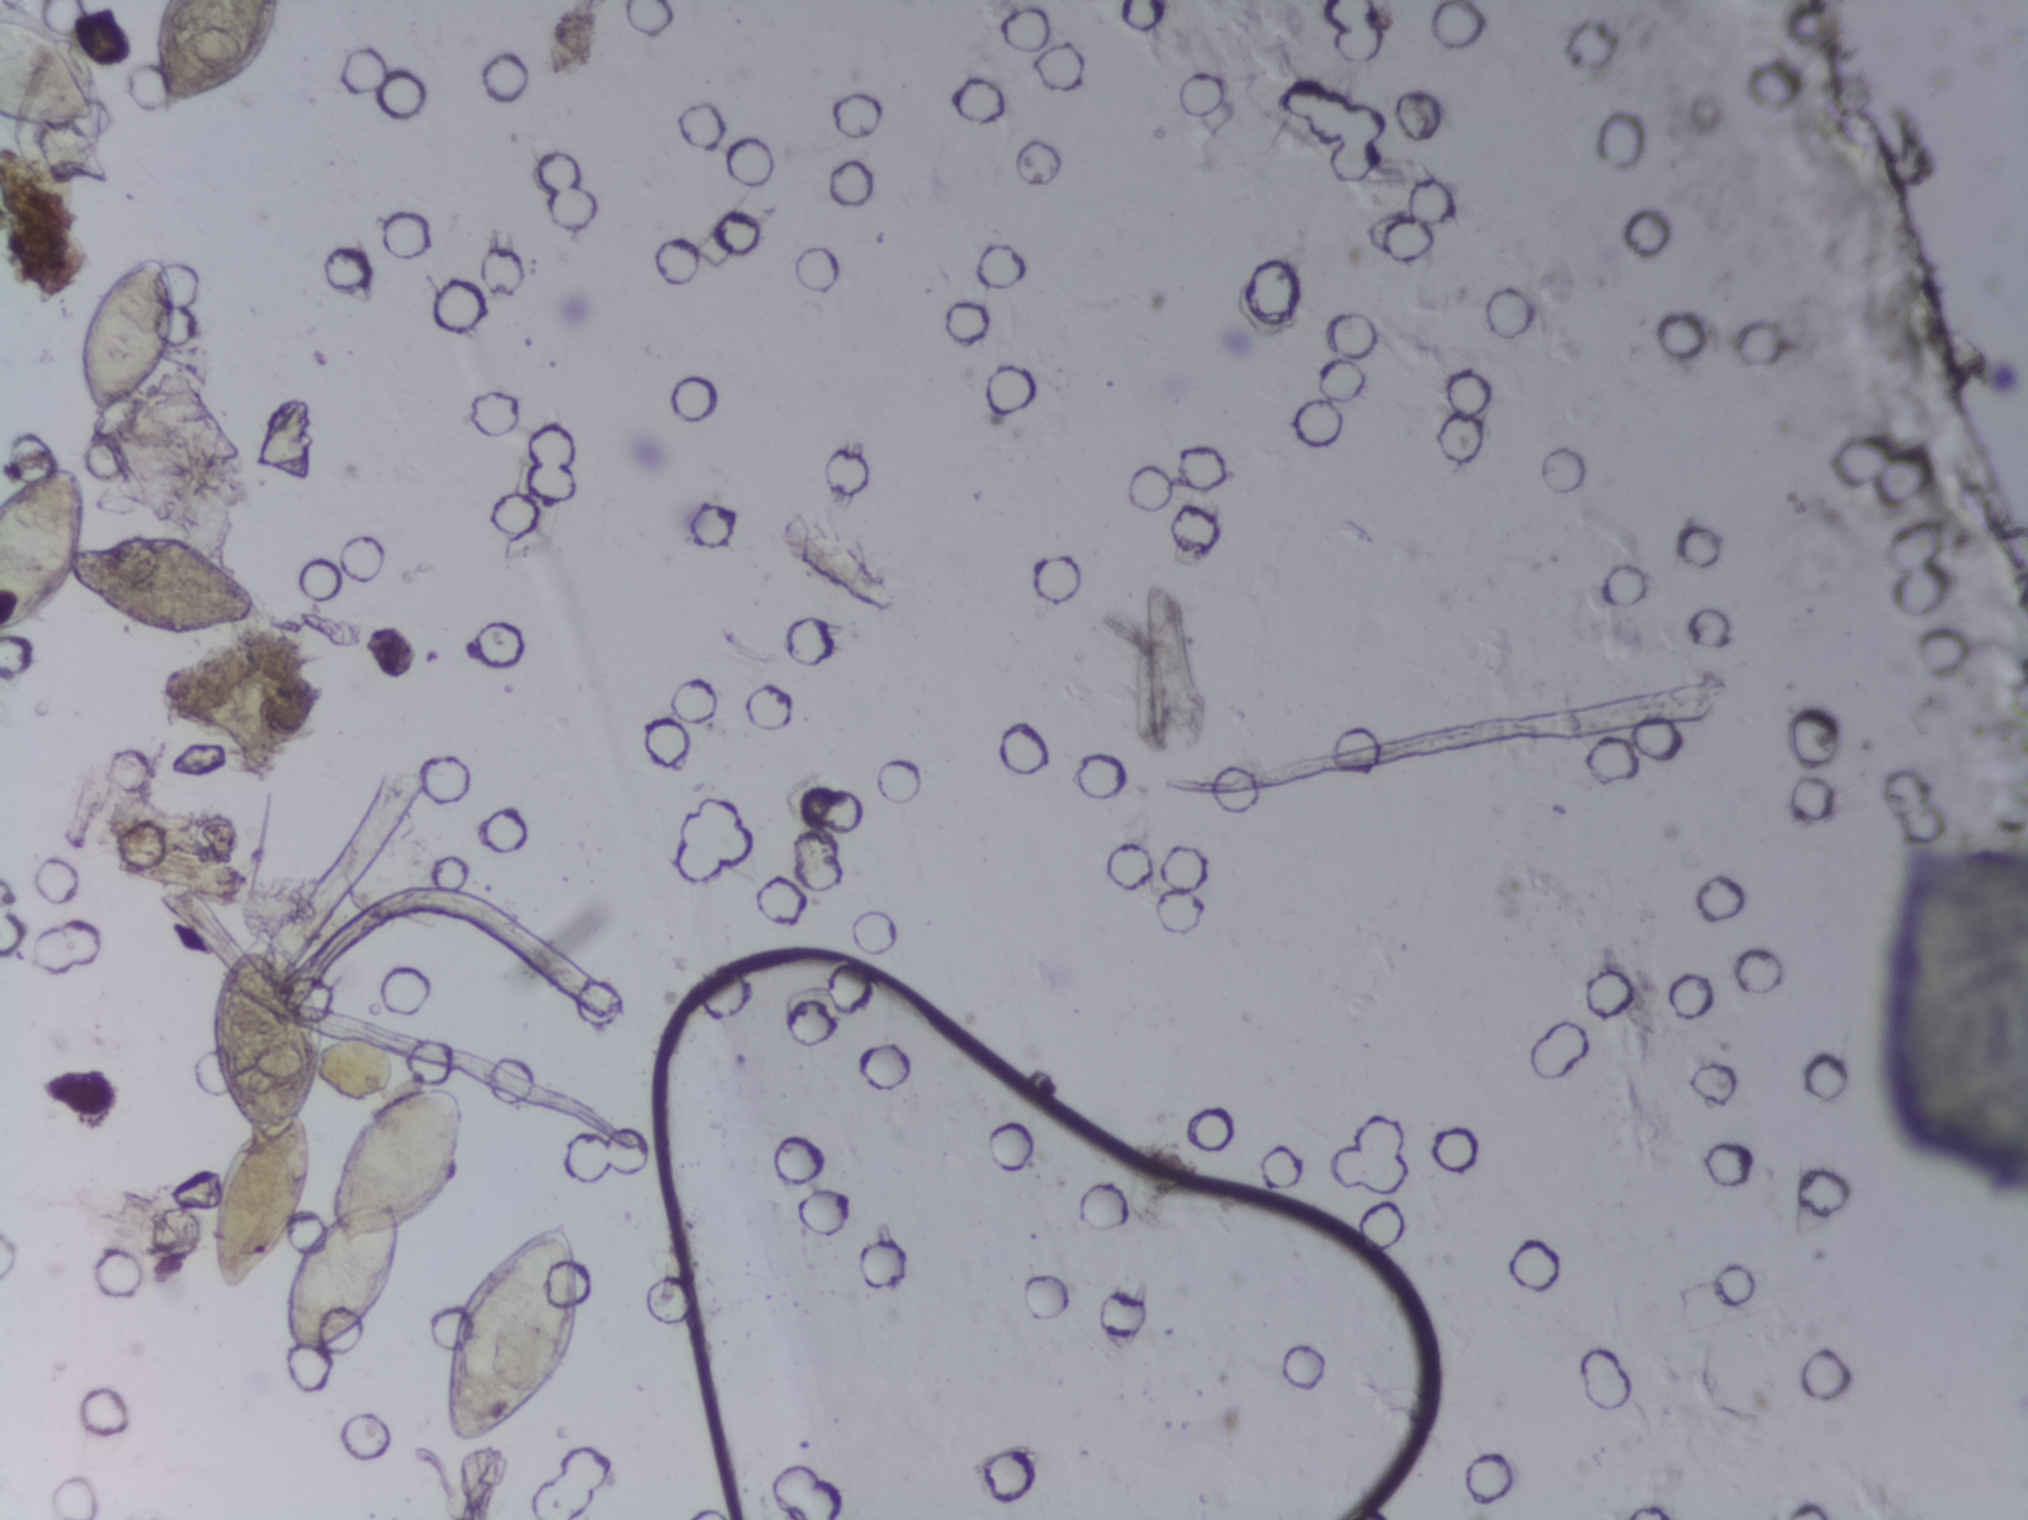
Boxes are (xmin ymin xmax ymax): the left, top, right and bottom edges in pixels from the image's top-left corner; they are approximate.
Seven areas of this image are outlined as Schistosoma eggs, from left to right: (xmin=0 ymin=6 xmax=102 ymax=139) (reaching the left edge of the frame); (xmin=75 ymin=250 xmax=178 ymax=420); (xmin=0 ymin=460 xmax=272 ymax=641) (reaching the left edge of the frame); (xmin=149 ymin=0 xmax=278 ymax=117) (reaching the top edge of the frame); (xmin=206 ymin=917 xmax=329 ymax=1298); (xmin=272 ymin=1083 xmax=467 ymax=1360); (xmin=438 ymin=1215 xmax=591 ymax=1454). An outlined area can hold more than one egg.
Urine filtration membrane under a 4× objective, photographed by an automated digital microscope.